Photograph from an automated digital microscope: urine filter membrane, 4× objective.
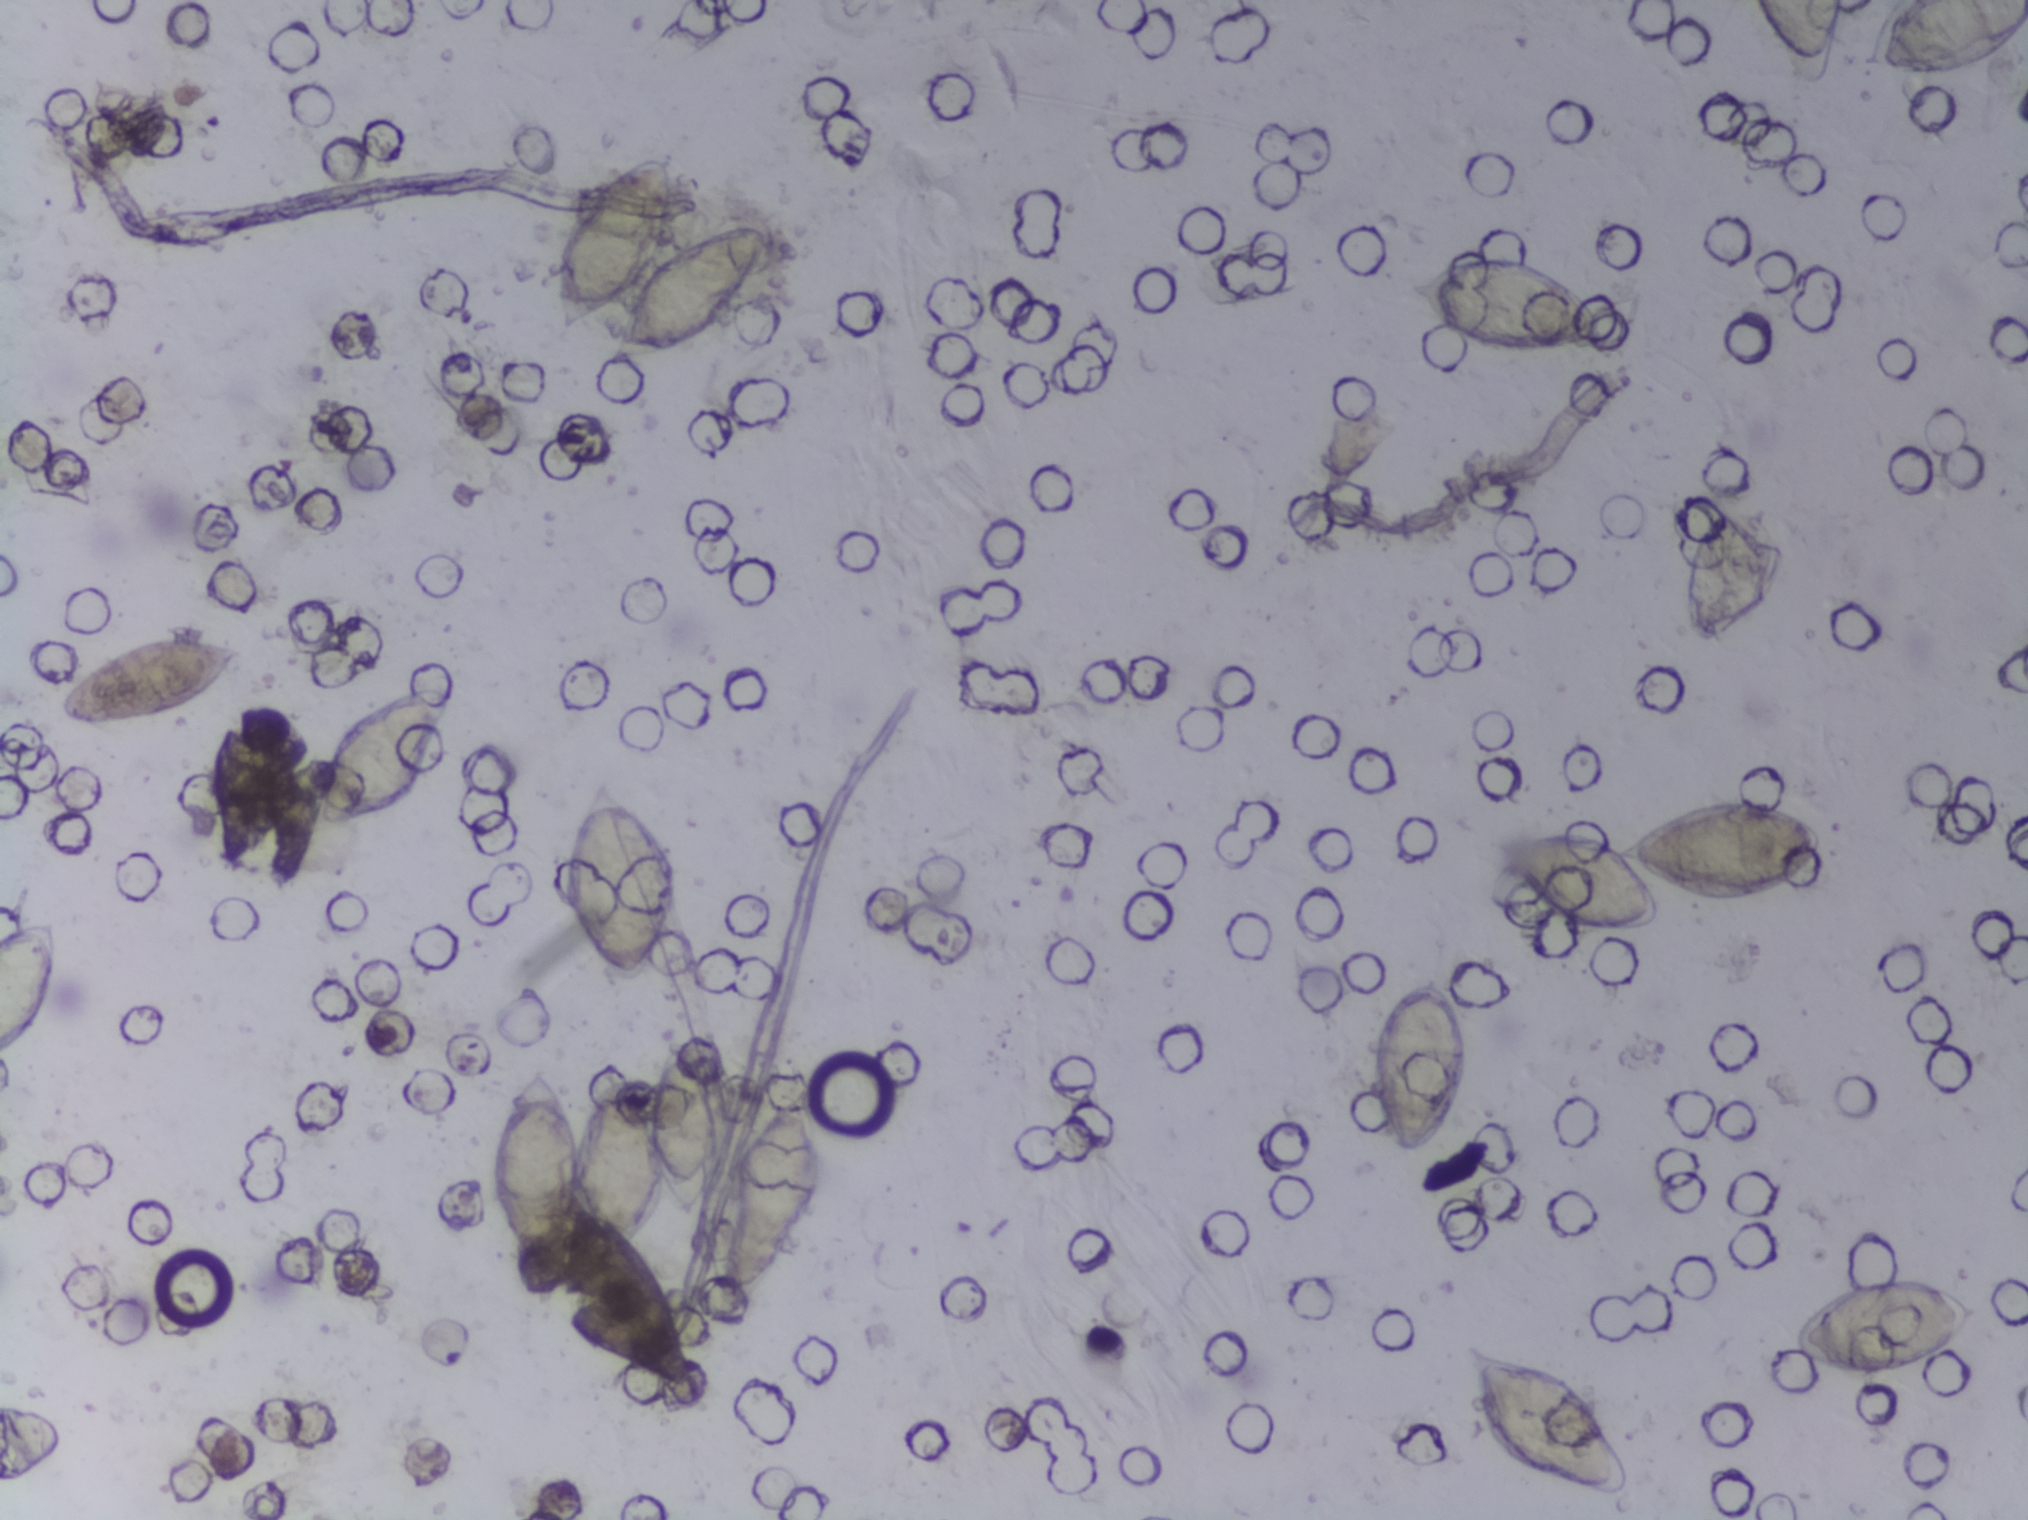
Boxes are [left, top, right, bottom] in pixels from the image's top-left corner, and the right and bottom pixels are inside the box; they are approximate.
{"schistosoma_egg_areas_xyxy_px": [[0, 916, 64, 1051], [0, 1396, 64, 1488], [55, 633, 245, 730], [318, 686, 448, 832], [492, 1037, 723, 1399], [554, 153, 765, 364], [563, 776, 681, 978], [701, 1076, 828, 1319], [1370, 972, 1471, 1155], [1408, 252, 1611, 355], [1462, 1340, 1632, 1498], [1488, 795, 1828, 937], [1679, 502, 1786, 646], [1754, 0, 1846, 82], [1794, 1273, 1984, 1381], [1859, 0, 2027, 79]]} Area 1 reaches the left edge of the frame. Area 2 reaches the left edge of the frame. Area 5 holds a cluster of eggs. Area 14 reaches the top edge of the frame. Area 16 reaches the top and right edges of the frame.
An outlined area can hold more than one egg.